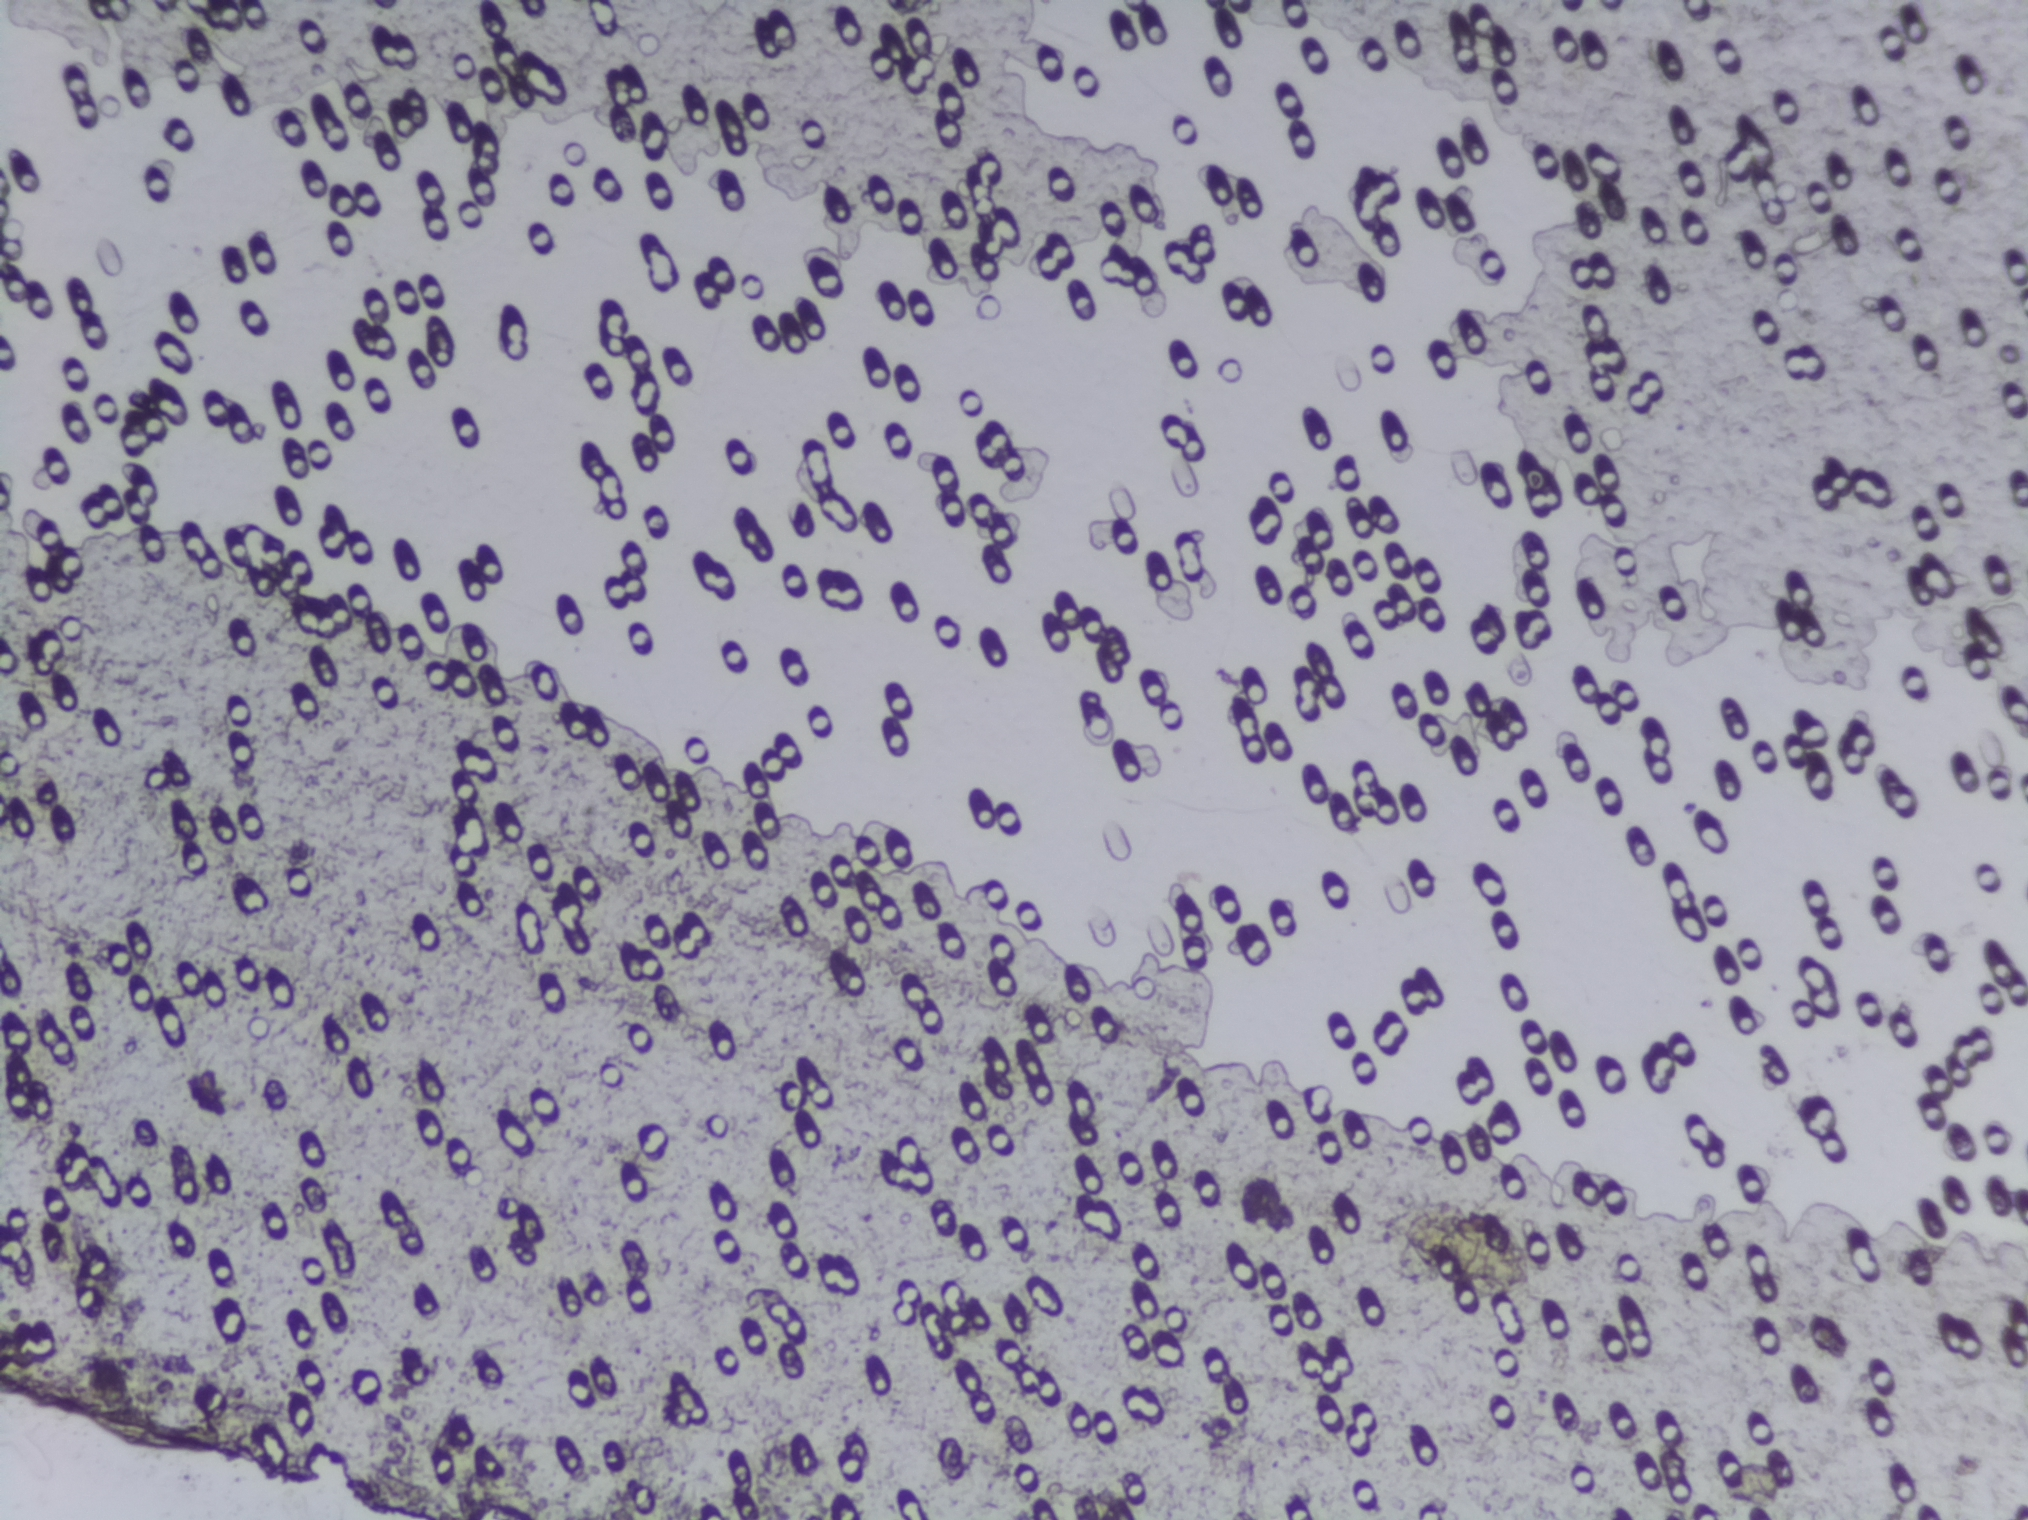
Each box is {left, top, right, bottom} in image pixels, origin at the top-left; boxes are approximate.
Schistosoma egg areas, outlined: {1401, 1208, 1535, 1297}. Eggs that touch can end up inside the same outlined area.
Photomicrograph of a urine filtration membrane, 4× objective.